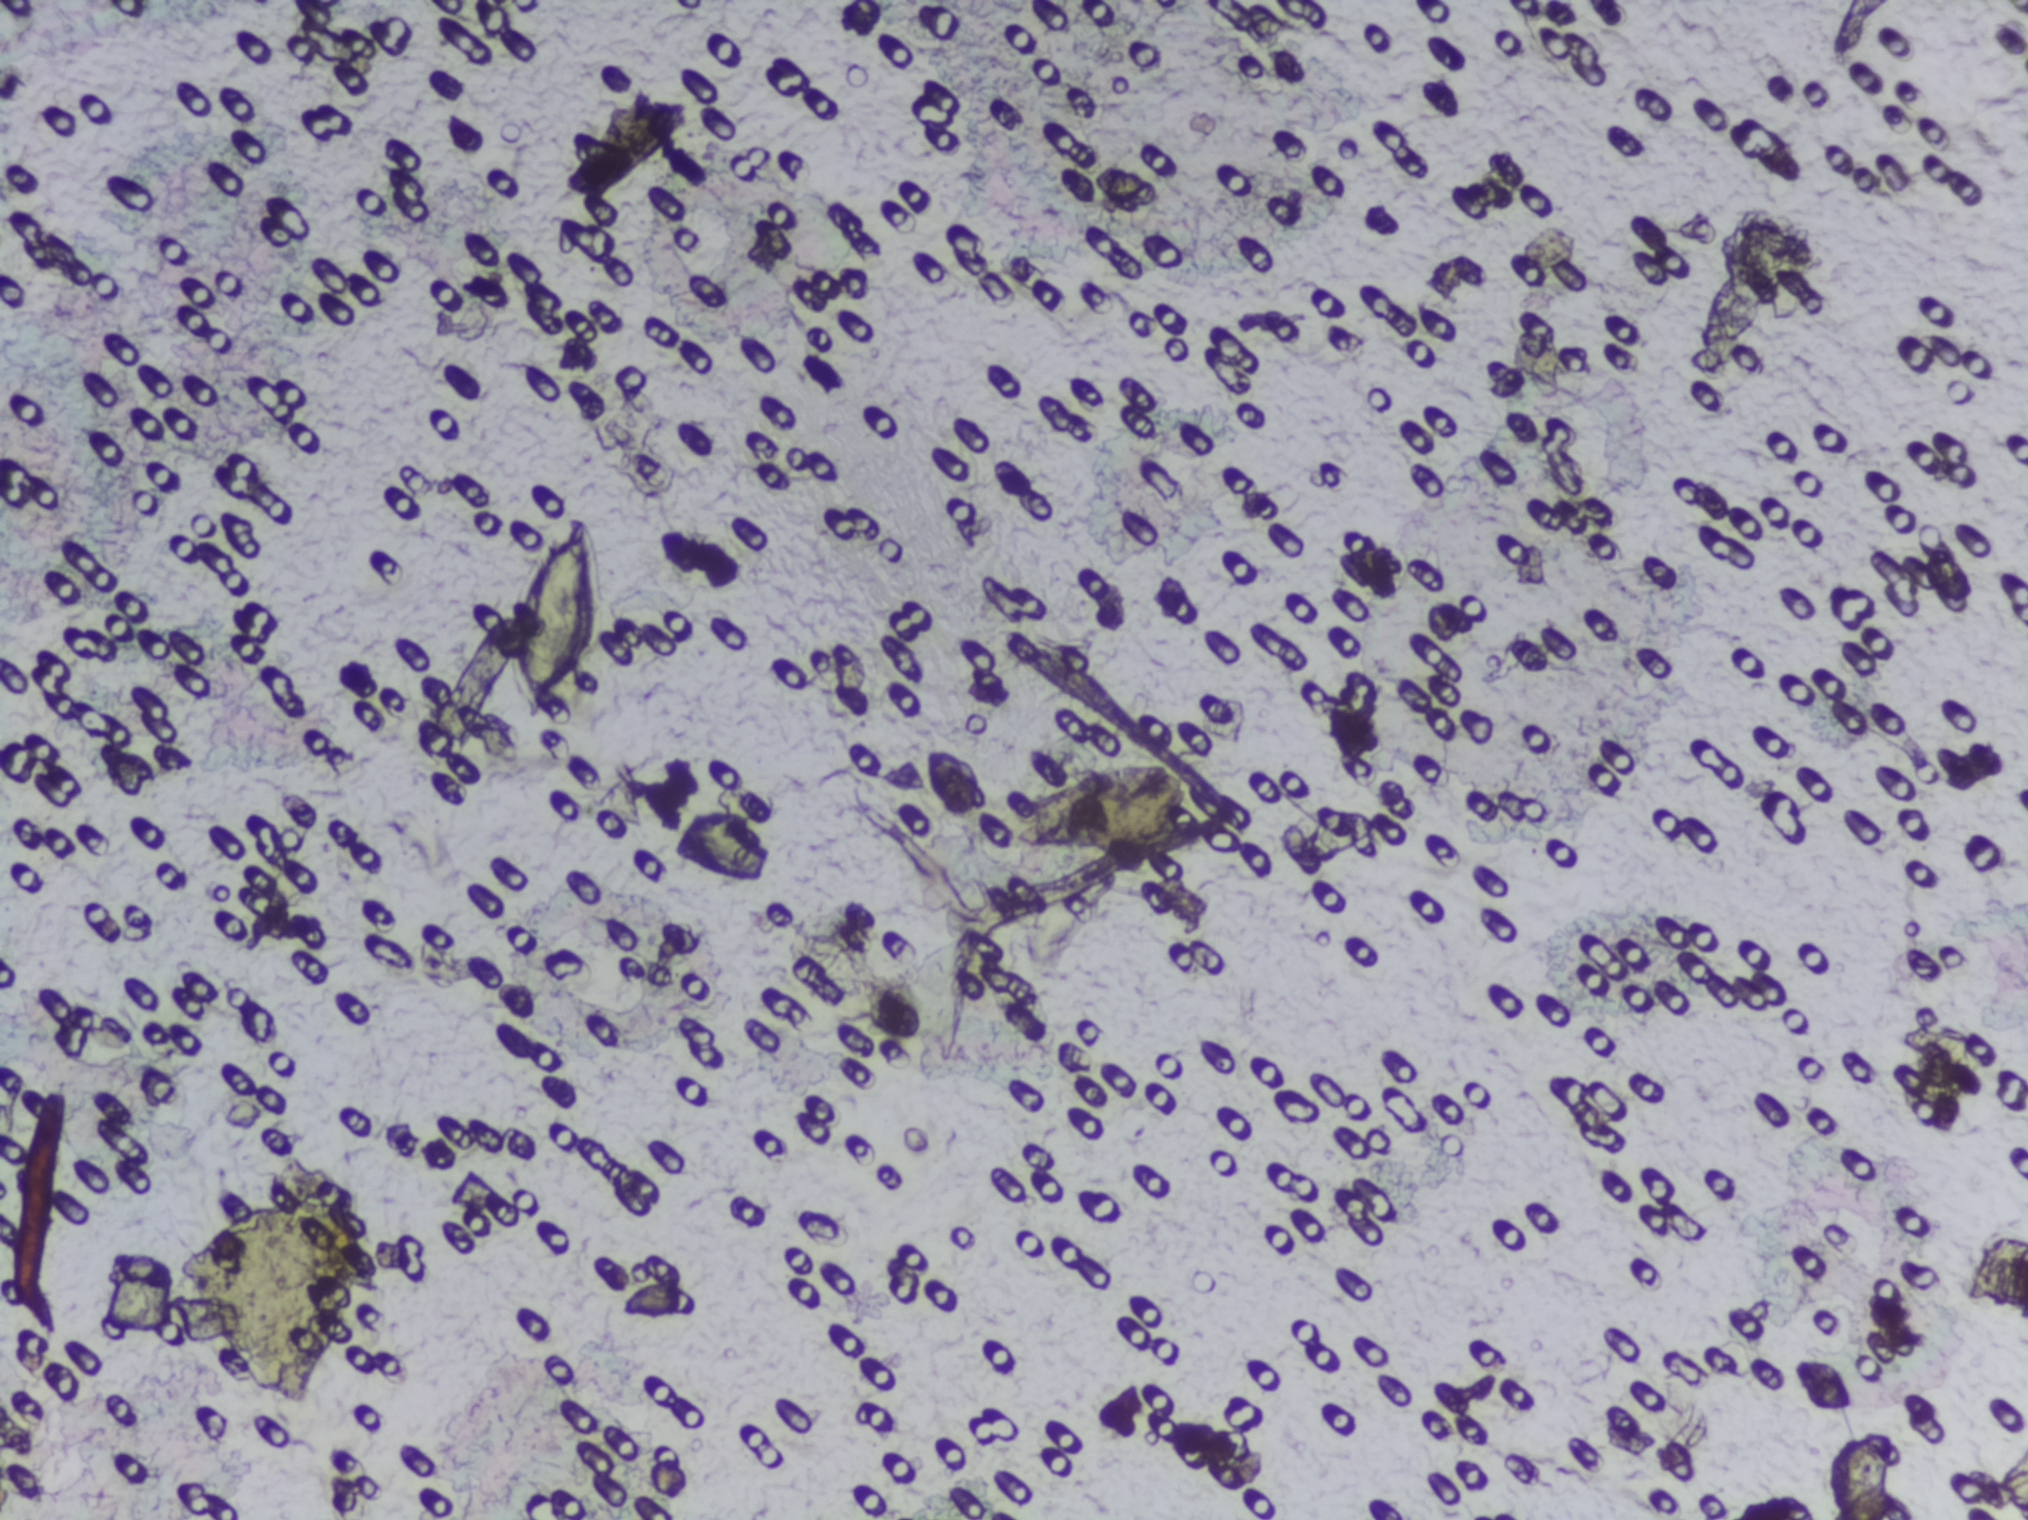
Microscope photograph (4× objective) of a membrane that a urine sample was filtered through.
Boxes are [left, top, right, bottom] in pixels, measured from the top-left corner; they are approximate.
Schistosoma eggs are outlined in the expert annotation at [499, 509, 610, 725]. Marked pixels, not the box around them: about 0.6% of the image. An outlined area can hold more than one egg.